Photomicrograph of a urine filtration membrane, 4× objective. Field of view: about 1.5 mm wide and 1.1 mm high.
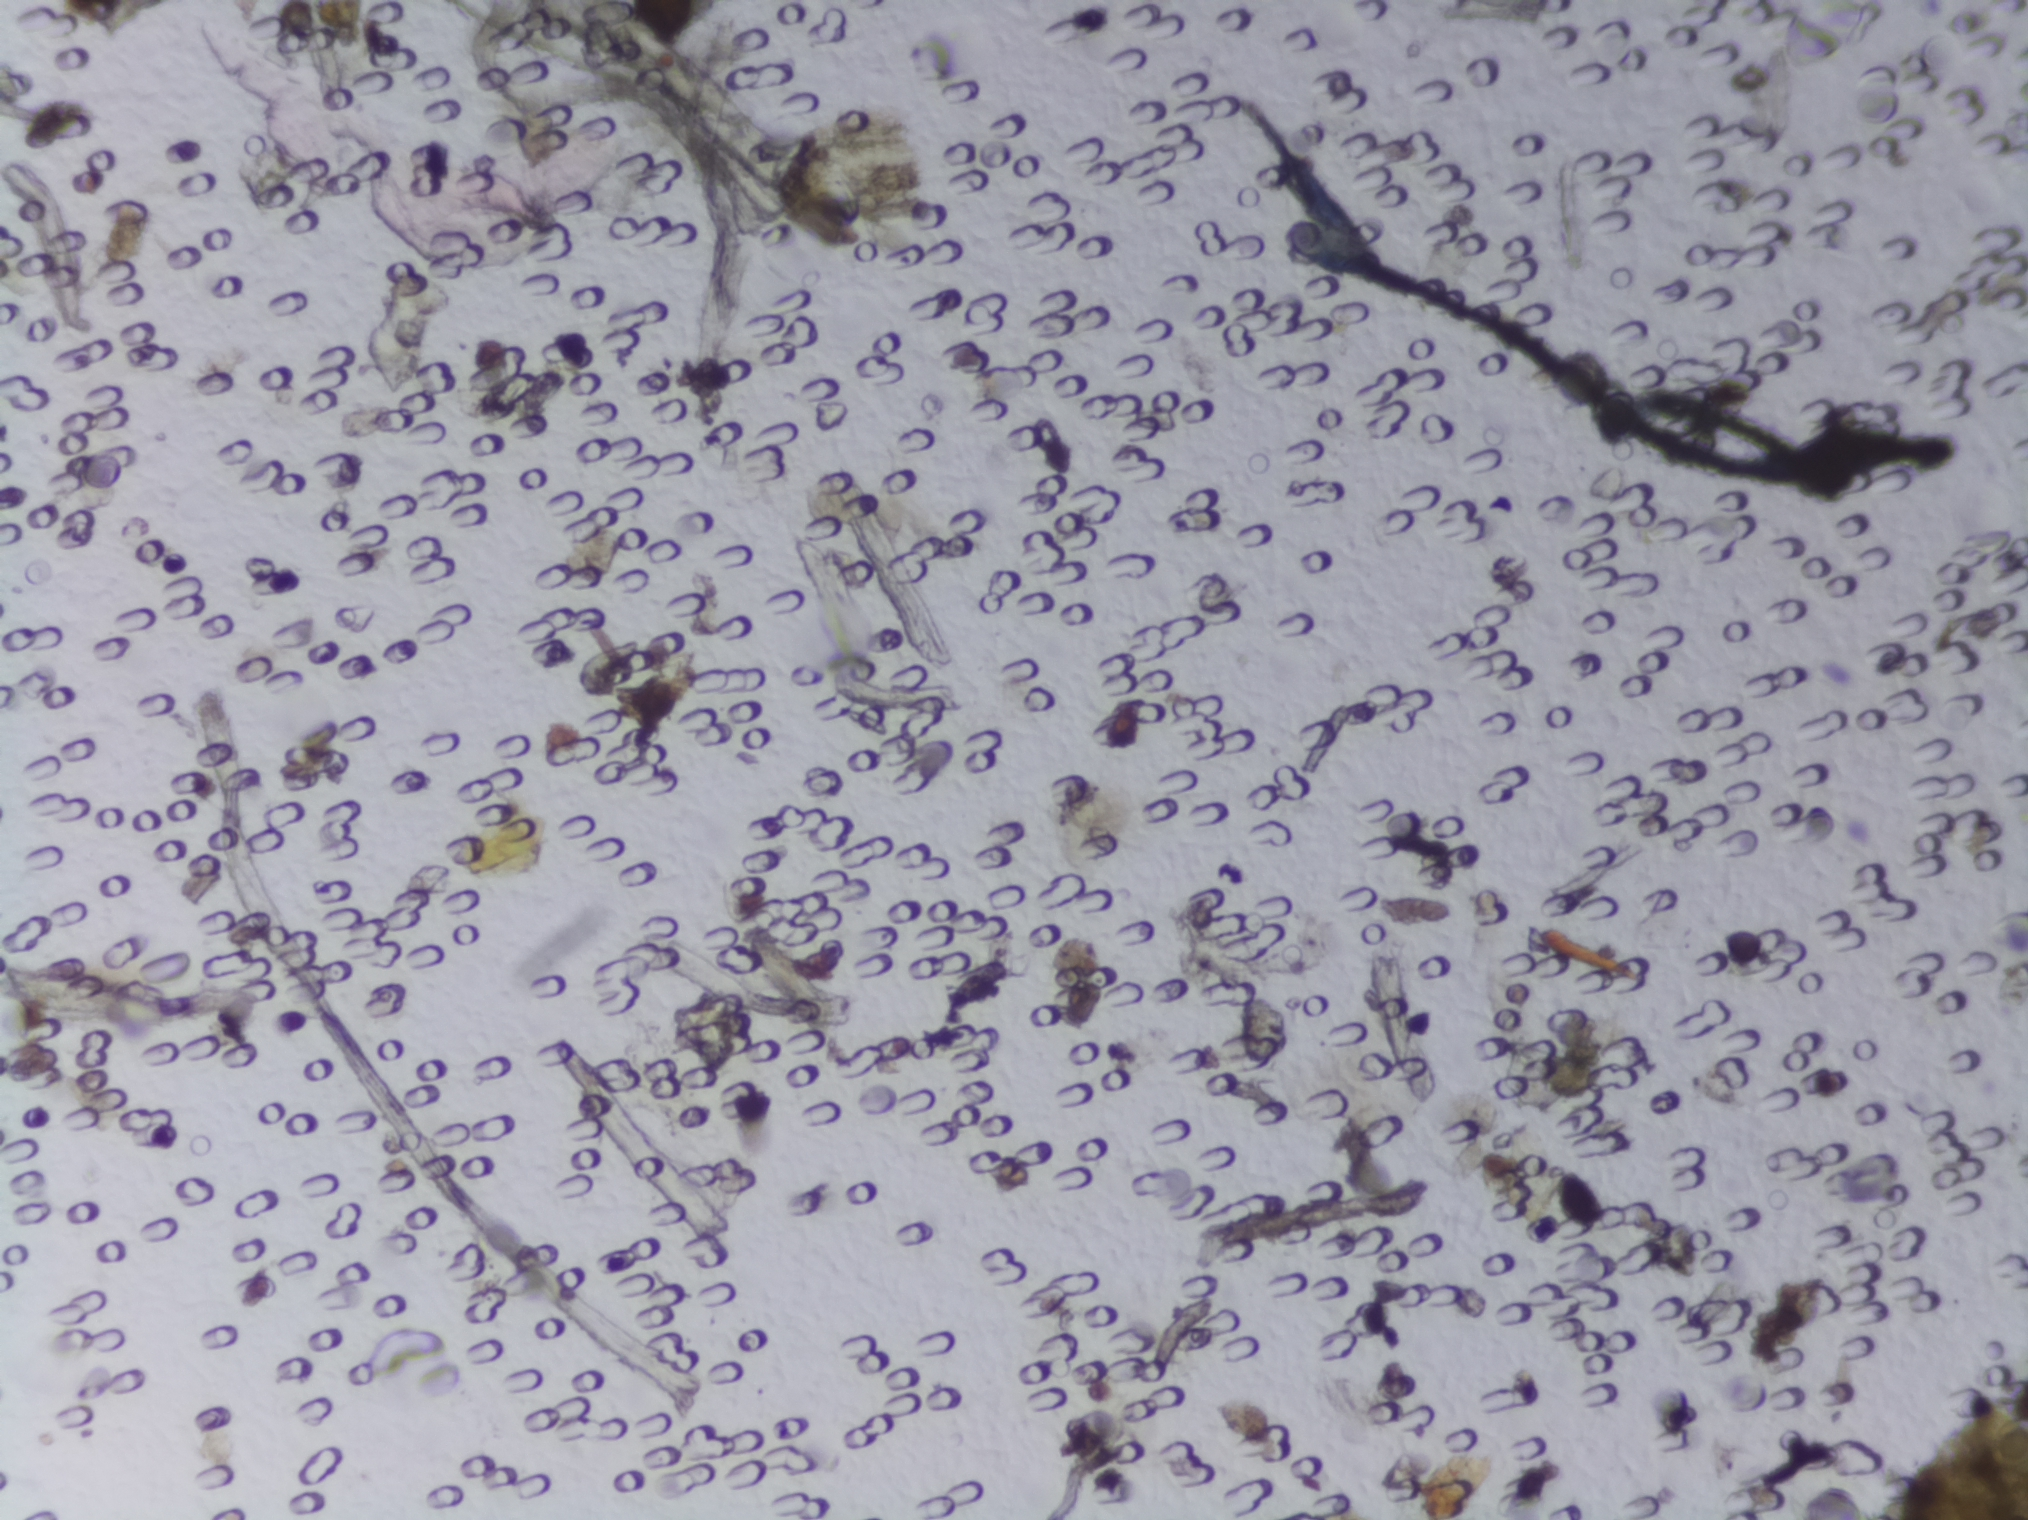
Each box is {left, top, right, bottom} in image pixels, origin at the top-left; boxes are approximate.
The expert annotation outlines no Schistosoma egg in this image.